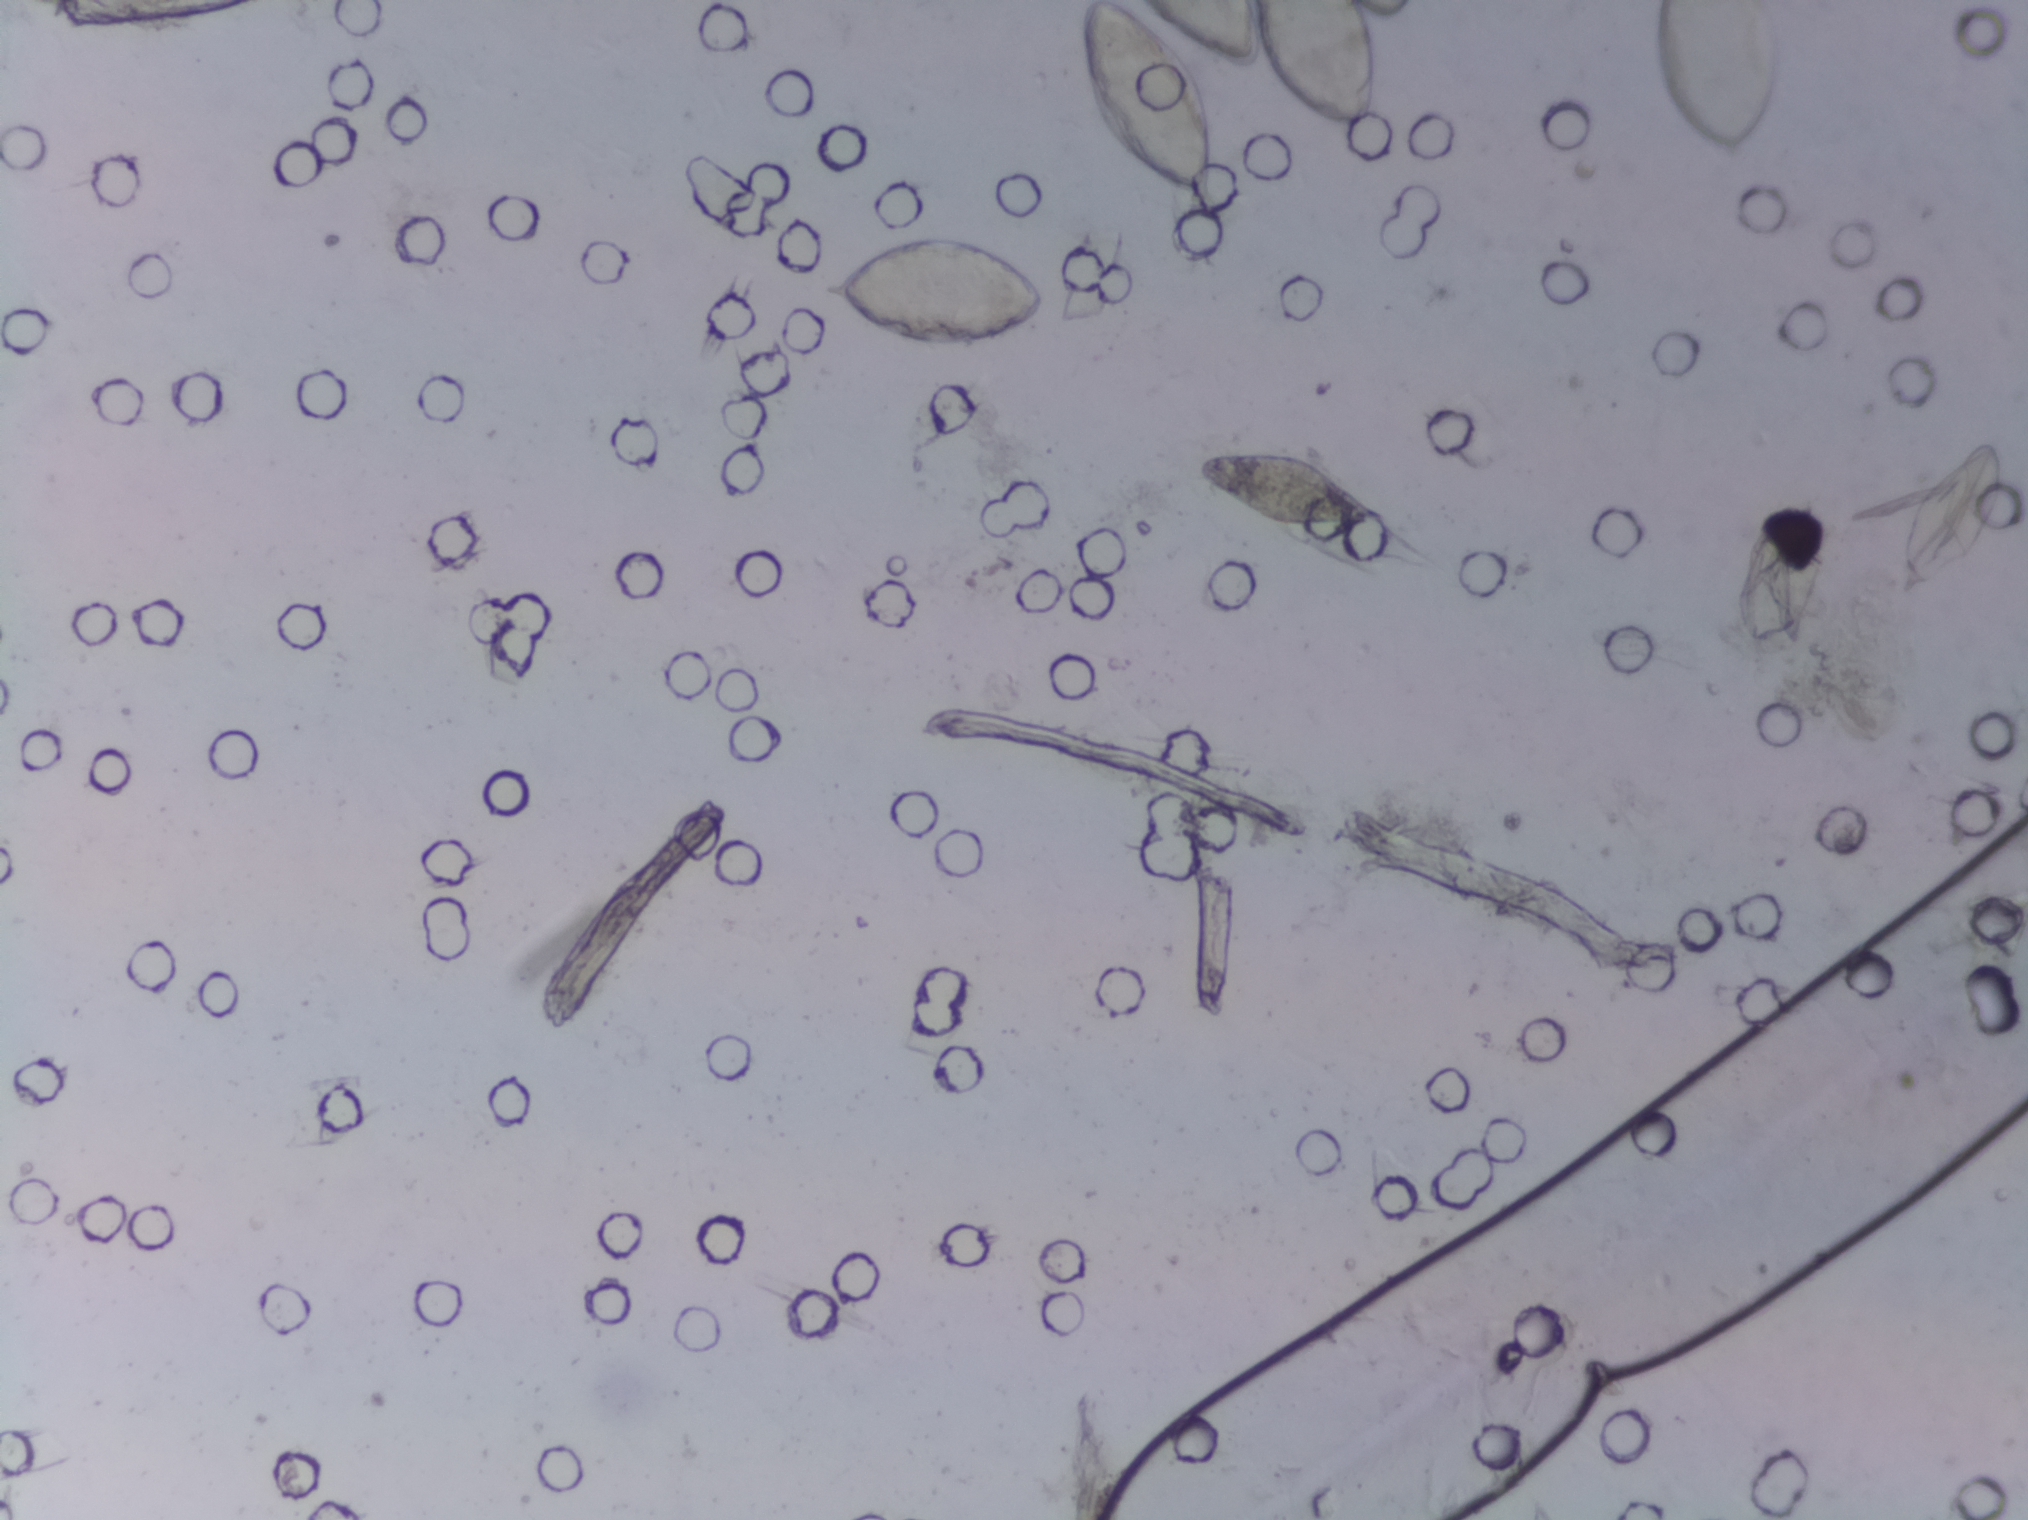
Urine filter membrane photographed through a 4× microscope objective.
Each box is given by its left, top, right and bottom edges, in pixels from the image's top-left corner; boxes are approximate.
Areas outlined as Schistosoma eggs: (left=818, top=234, right=1049, bottom=348); (left=1083, top=0, right=1382, bottom=206) (reaching the top edge of the frame); (left=1194, top=447, right=1371, bottom=540); (left=1644, top=0, right=1779, bottom=158) (reaching the top edge of the frame). Eggs that touch can end up inside the same outlined area.